Urine filter membrane photographed through a 4× microscope objective.
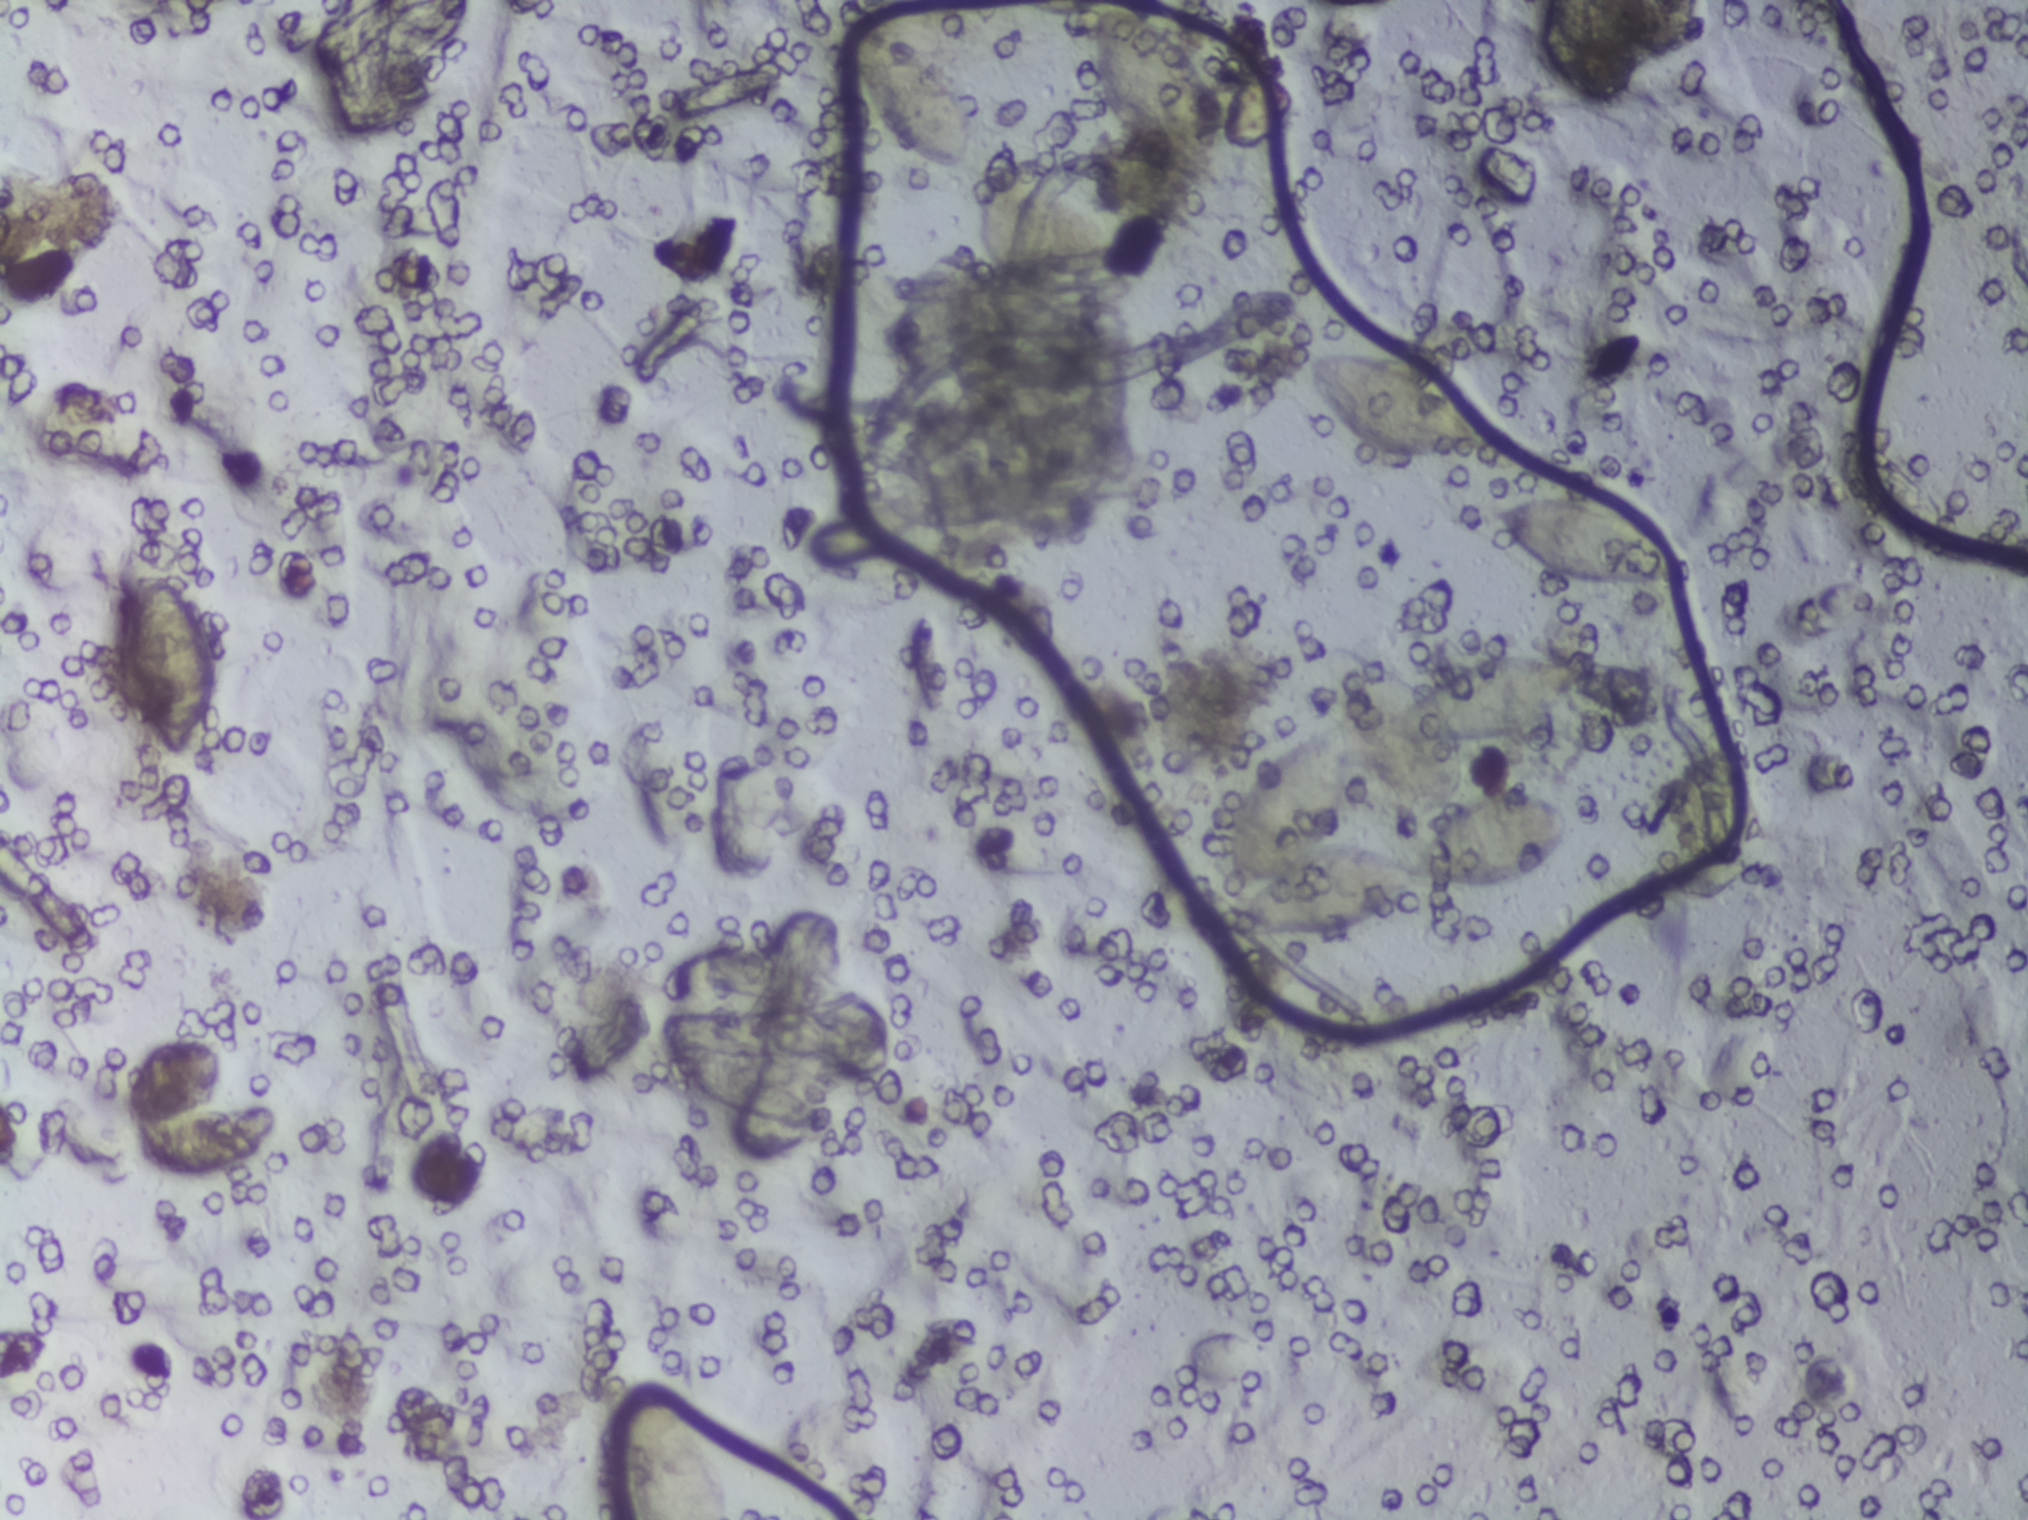
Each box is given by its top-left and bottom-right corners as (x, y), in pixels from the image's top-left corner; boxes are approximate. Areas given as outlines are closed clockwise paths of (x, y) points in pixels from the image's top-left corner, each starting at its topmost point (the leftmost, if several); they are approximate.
Seven areas of this image are outlined as Schistosoma eggs, from left to right: box top-left (120, 569), bottom-right (212, 755); box top-left (602, 1383), bottom-right (731, 1519) (reaching the bottom edge of the frame); box top-left (854, 19), bottom-right (974, 173); box top-left (1092, 1), bottom-right (1221, 190); box top-left (1302, 349), bottom-right (1495, 459); outline (1337, 648), (1380, 656), (1425, 688), (1447, 663), (1499, 649), (1560, 656), (1581, 667), (1580, 683), (1537, 729), (1461, 744), (1465, 790), (1455, 809), (1478, 796), (1529, 792), (1559, 800), (1572, 814), (1568, 838), (1543, 873), (1499, 885), (1421, 880), (1396, 908), (1343, 929), (1242, 933), (1229, 926), (1228, 917), (1246, 897), (1235, 897), (1228, 882), (1227, 846), (1239, 791), (1263, 760), (1339, 724), (1331, 697) (a cluster of eggs; with gaps inside, about 7.8% of the space inside its outline); box top-left (1484, 490), bottom-right (1684, 587). About 4.8% of the image's pixels are marked (the marked pixels themselves, not the boxes and the outline around them). Eggs that touch can end up inside the same outlined area.